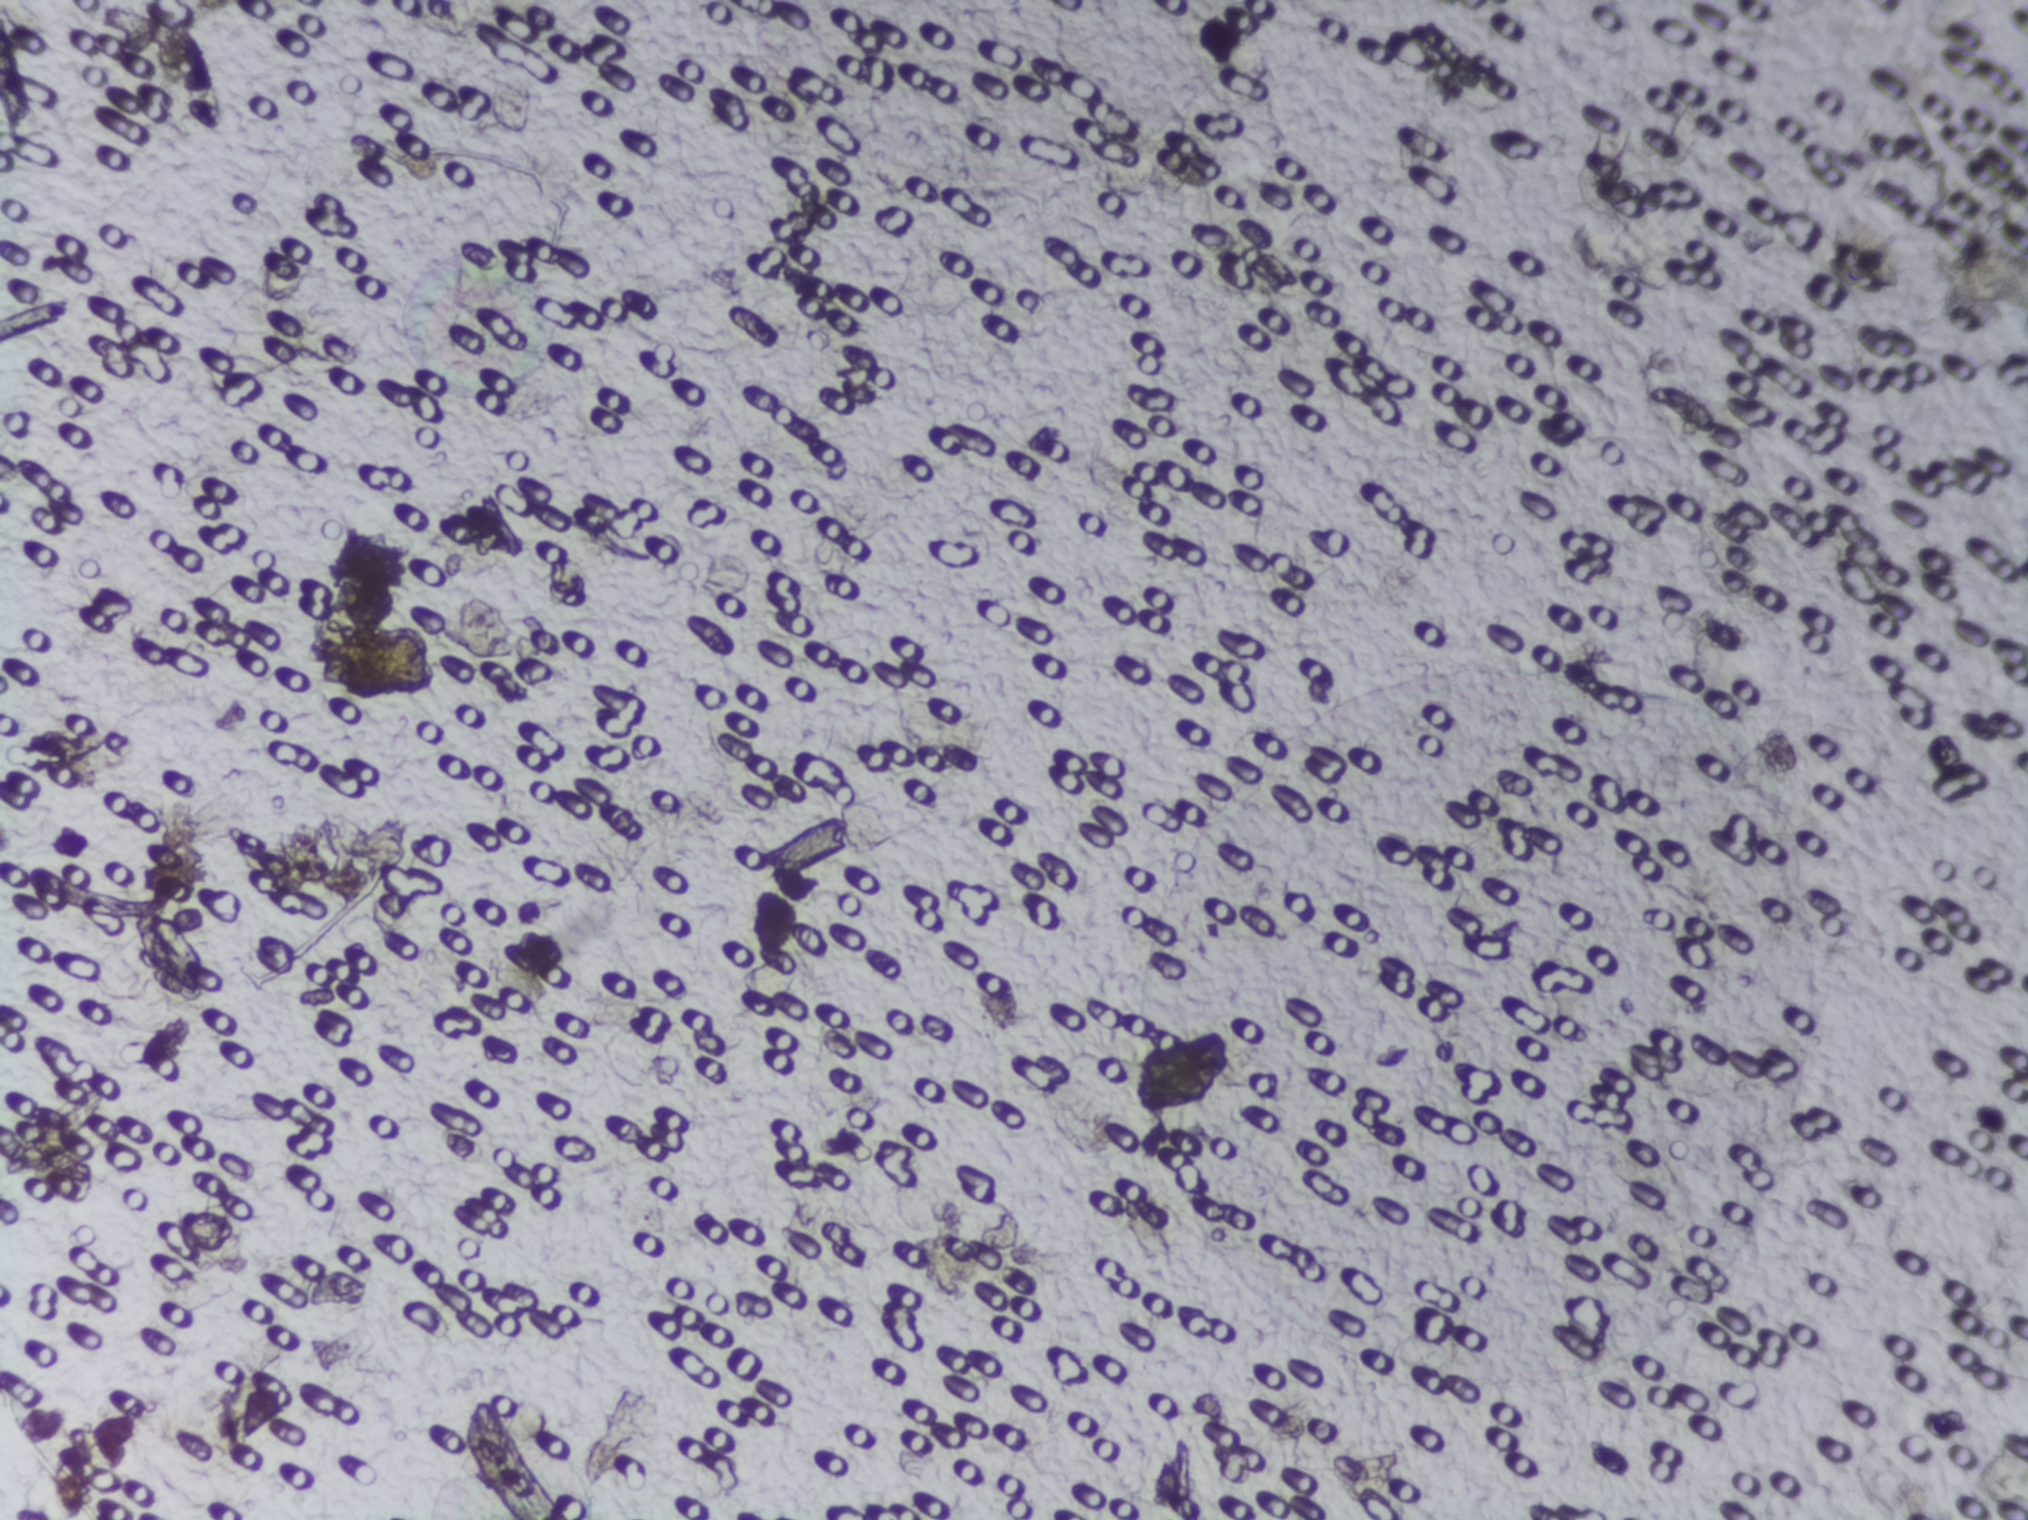
Photomicrograph of a urine filtration membrane, 4× objective. The field of view is about 1.5 mm × 1.1 mm.
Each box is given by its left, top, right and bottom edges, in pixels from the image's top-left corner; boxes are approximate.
Areas outlined as Schistosoma eggs: (left=1136, top=1024, right=1230, bottom=1115). Marked pixels, not the box around them: about 0.2% of the image. Eggs that touch can end up inside the same outlined area.